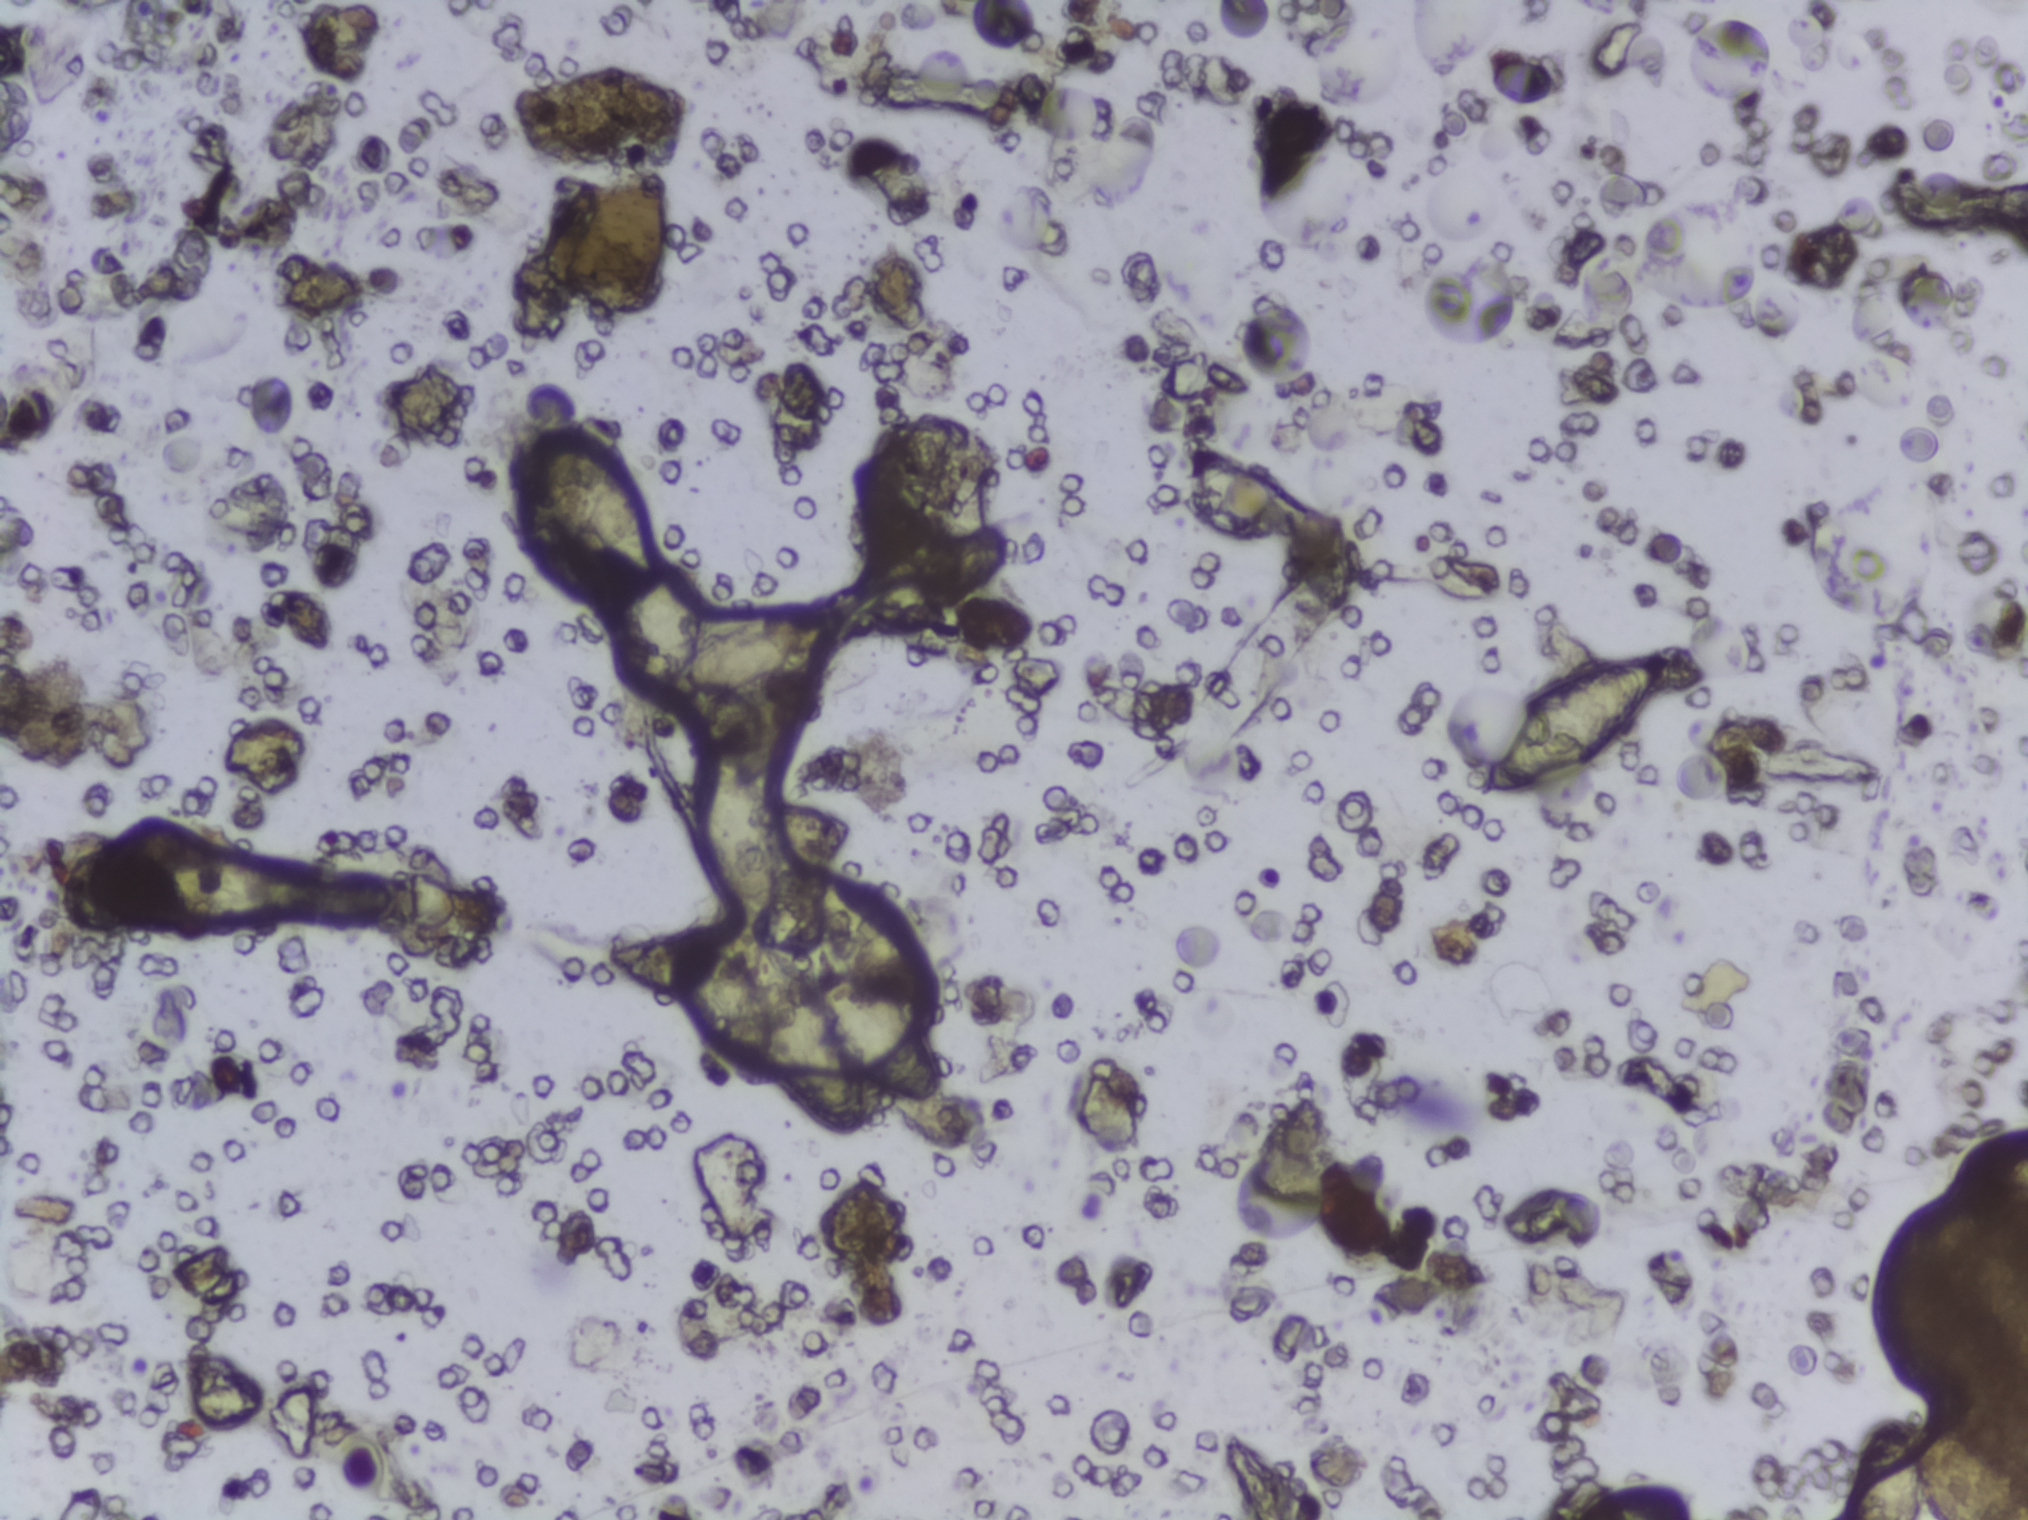
Photograph from an automated digital microscope: urine filter membrane, 4× objective.
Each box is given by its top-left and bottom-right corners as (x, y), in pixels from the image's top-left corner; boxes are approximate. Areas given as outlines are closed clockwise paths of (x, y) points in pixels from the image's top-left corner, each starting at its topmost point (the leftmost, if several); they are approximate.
Outlined Schistosoma egg areas, left to right:
1. outline (597, 409), (611, 417), (615, 452), (643, 489), (659, 555), (678, 555), (695, 570), (703, 625), (773, 603), (804, 602), (813, 616), (813, 637), (796, 664), (749, 689), (696, 694), (678, 680), (660, 707), (636, 711), (626, 702), (610, 636), (621, 596), (636, 575), (612, 562), (585, 533), (567, 553), (533, 559), (519, 528), (529, 455), (561, 425)
2. box top-left (694, 744), bottom-right (775, 923)
3. box top-left (610, 877), bottom-right (940, 1140)
4. box top-left (1475, 649), bottom-right (1669, 803)
5. box top-left (1842, 1416), bottom-right (2027, 1519) (reaching the right and bottom edges of the frame)
An outlined area can hold more than one egg.